Urine filter membrane photographed through a 4× microscope objective.
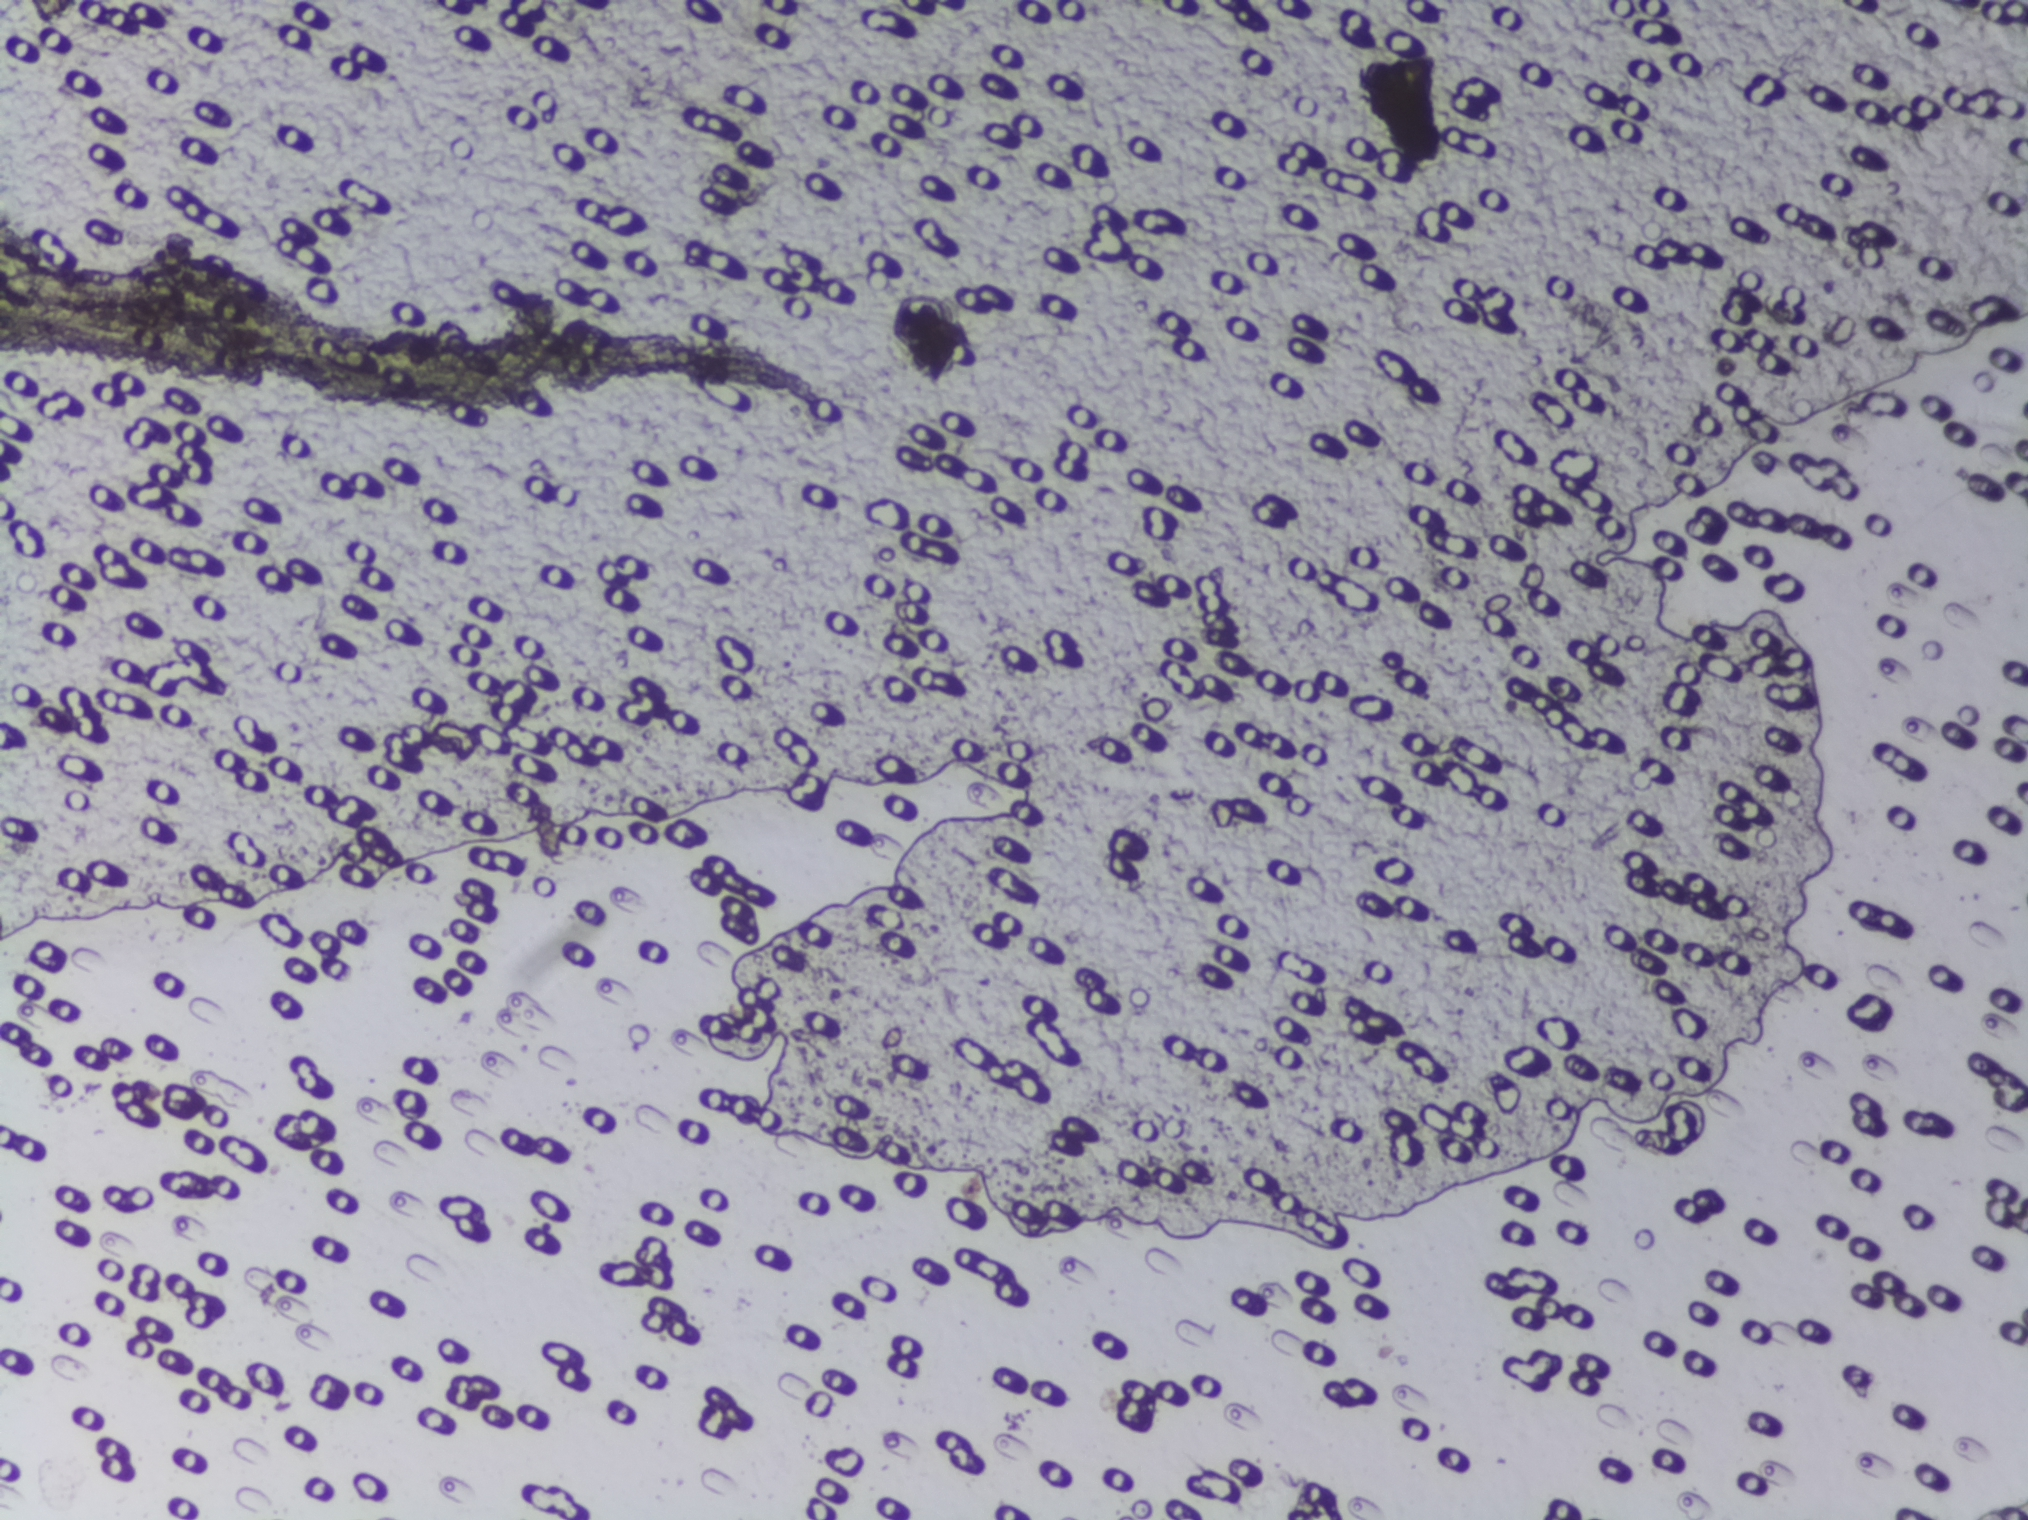
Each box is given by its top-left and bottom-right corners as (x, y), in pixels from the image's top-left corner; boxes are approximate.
Schistosoma eggs: none outlined.